Photomicrograph of a urine filtration membrane, 4× objective.
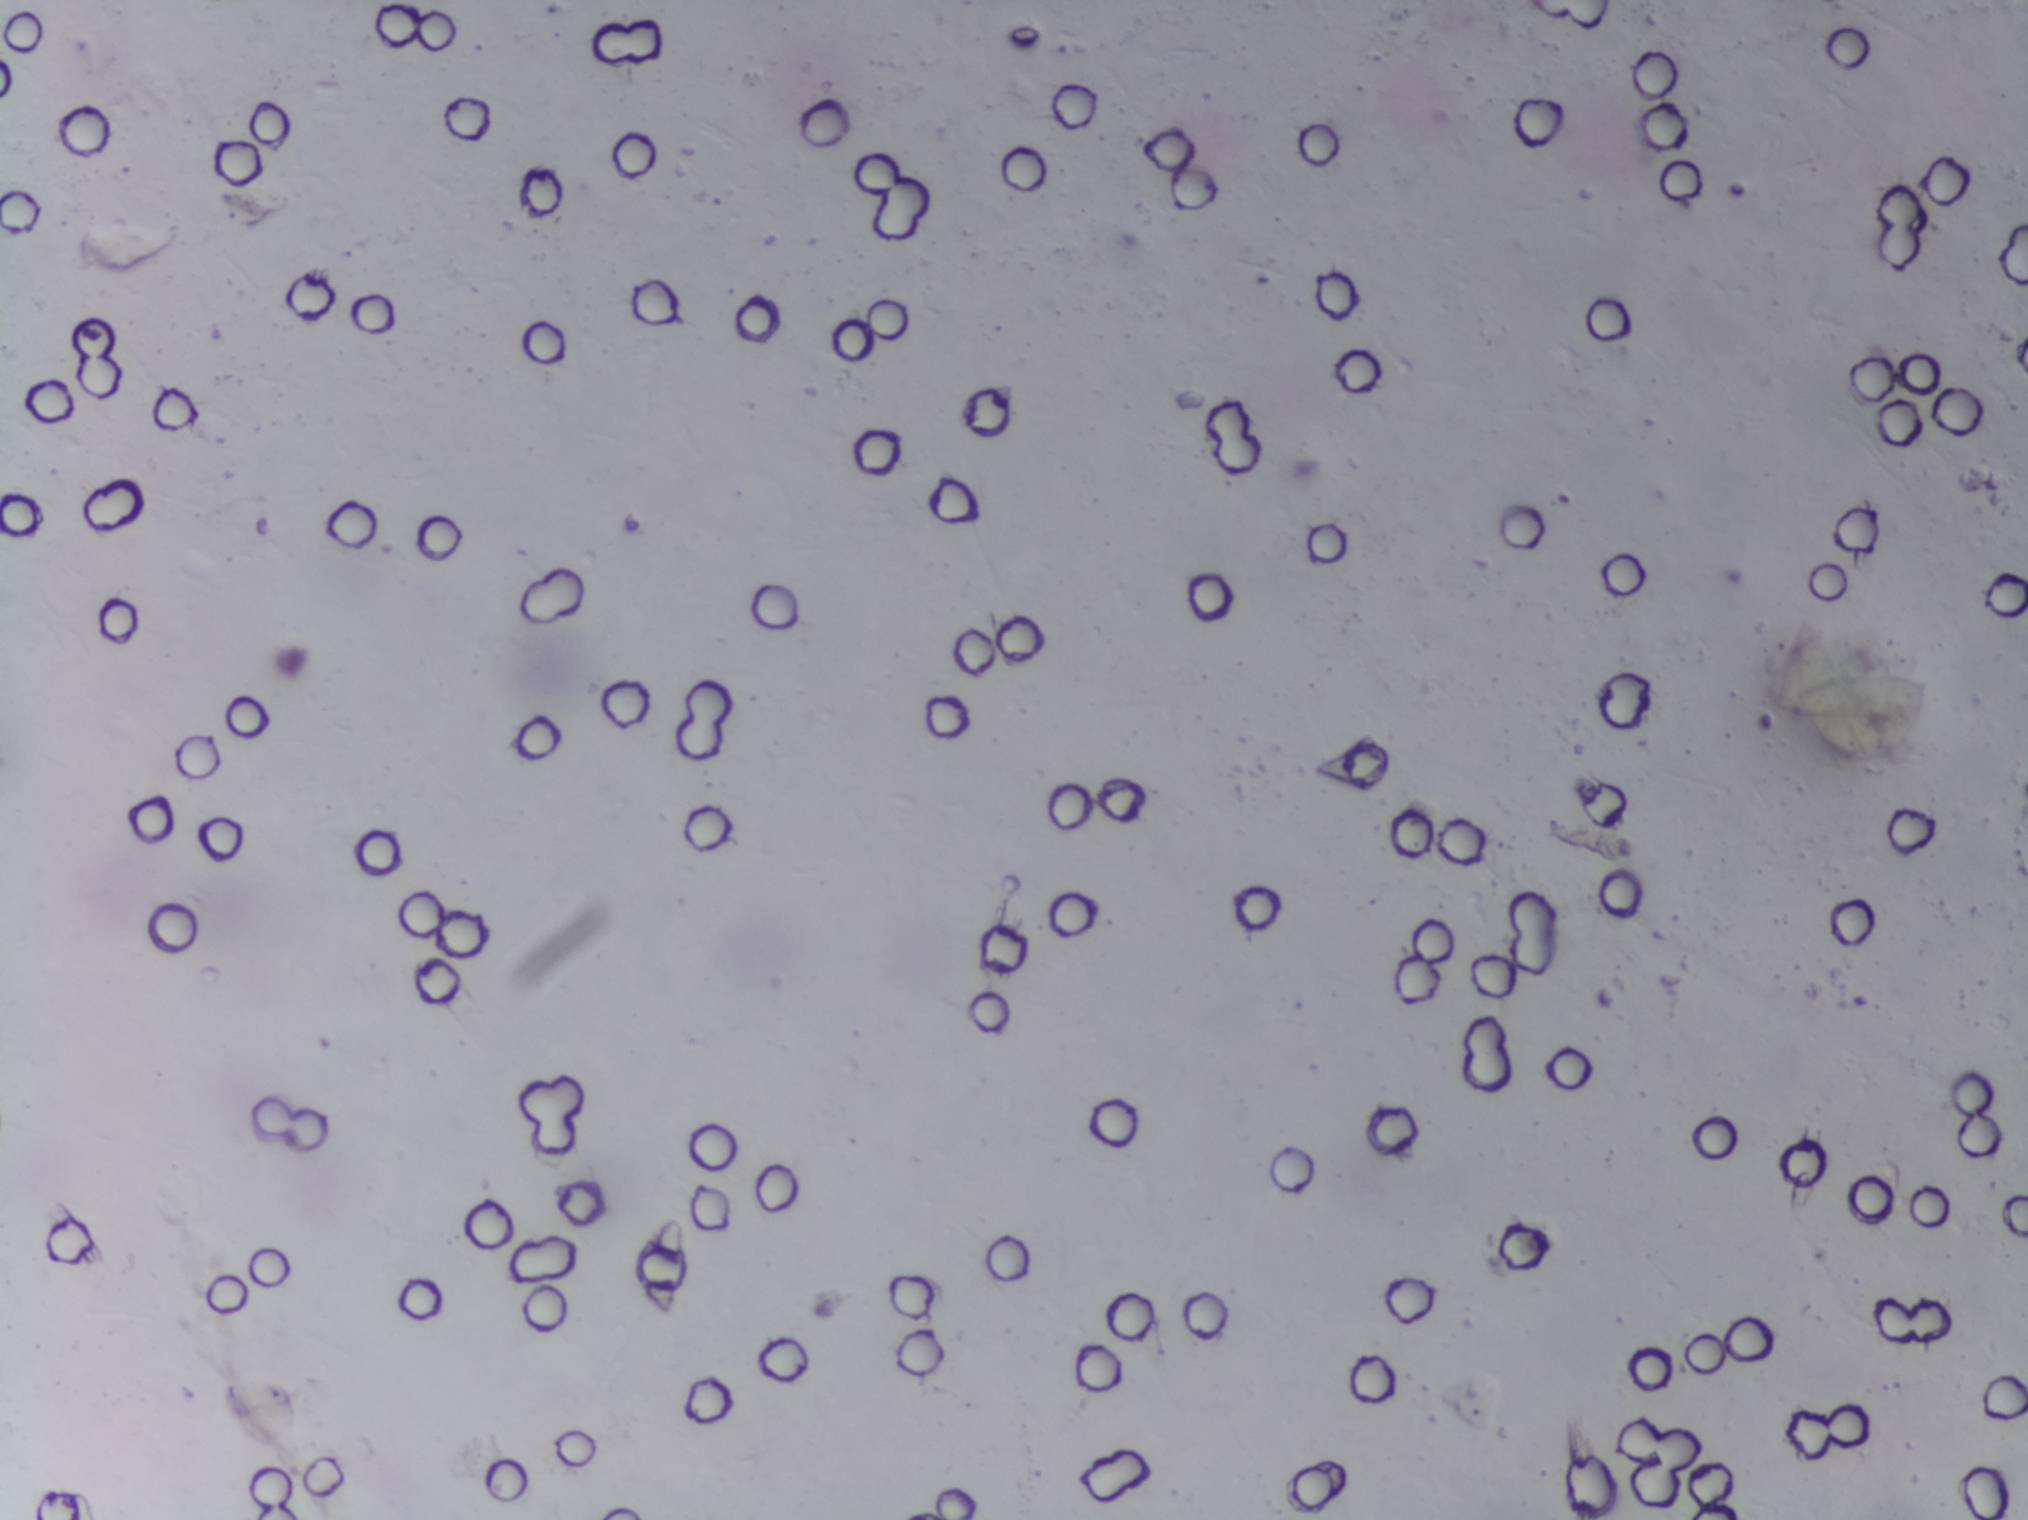
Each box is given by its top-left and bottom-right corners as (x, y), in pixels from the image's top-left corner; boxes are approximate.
No Schistosoma egg is outlined in this image's expert annotation.